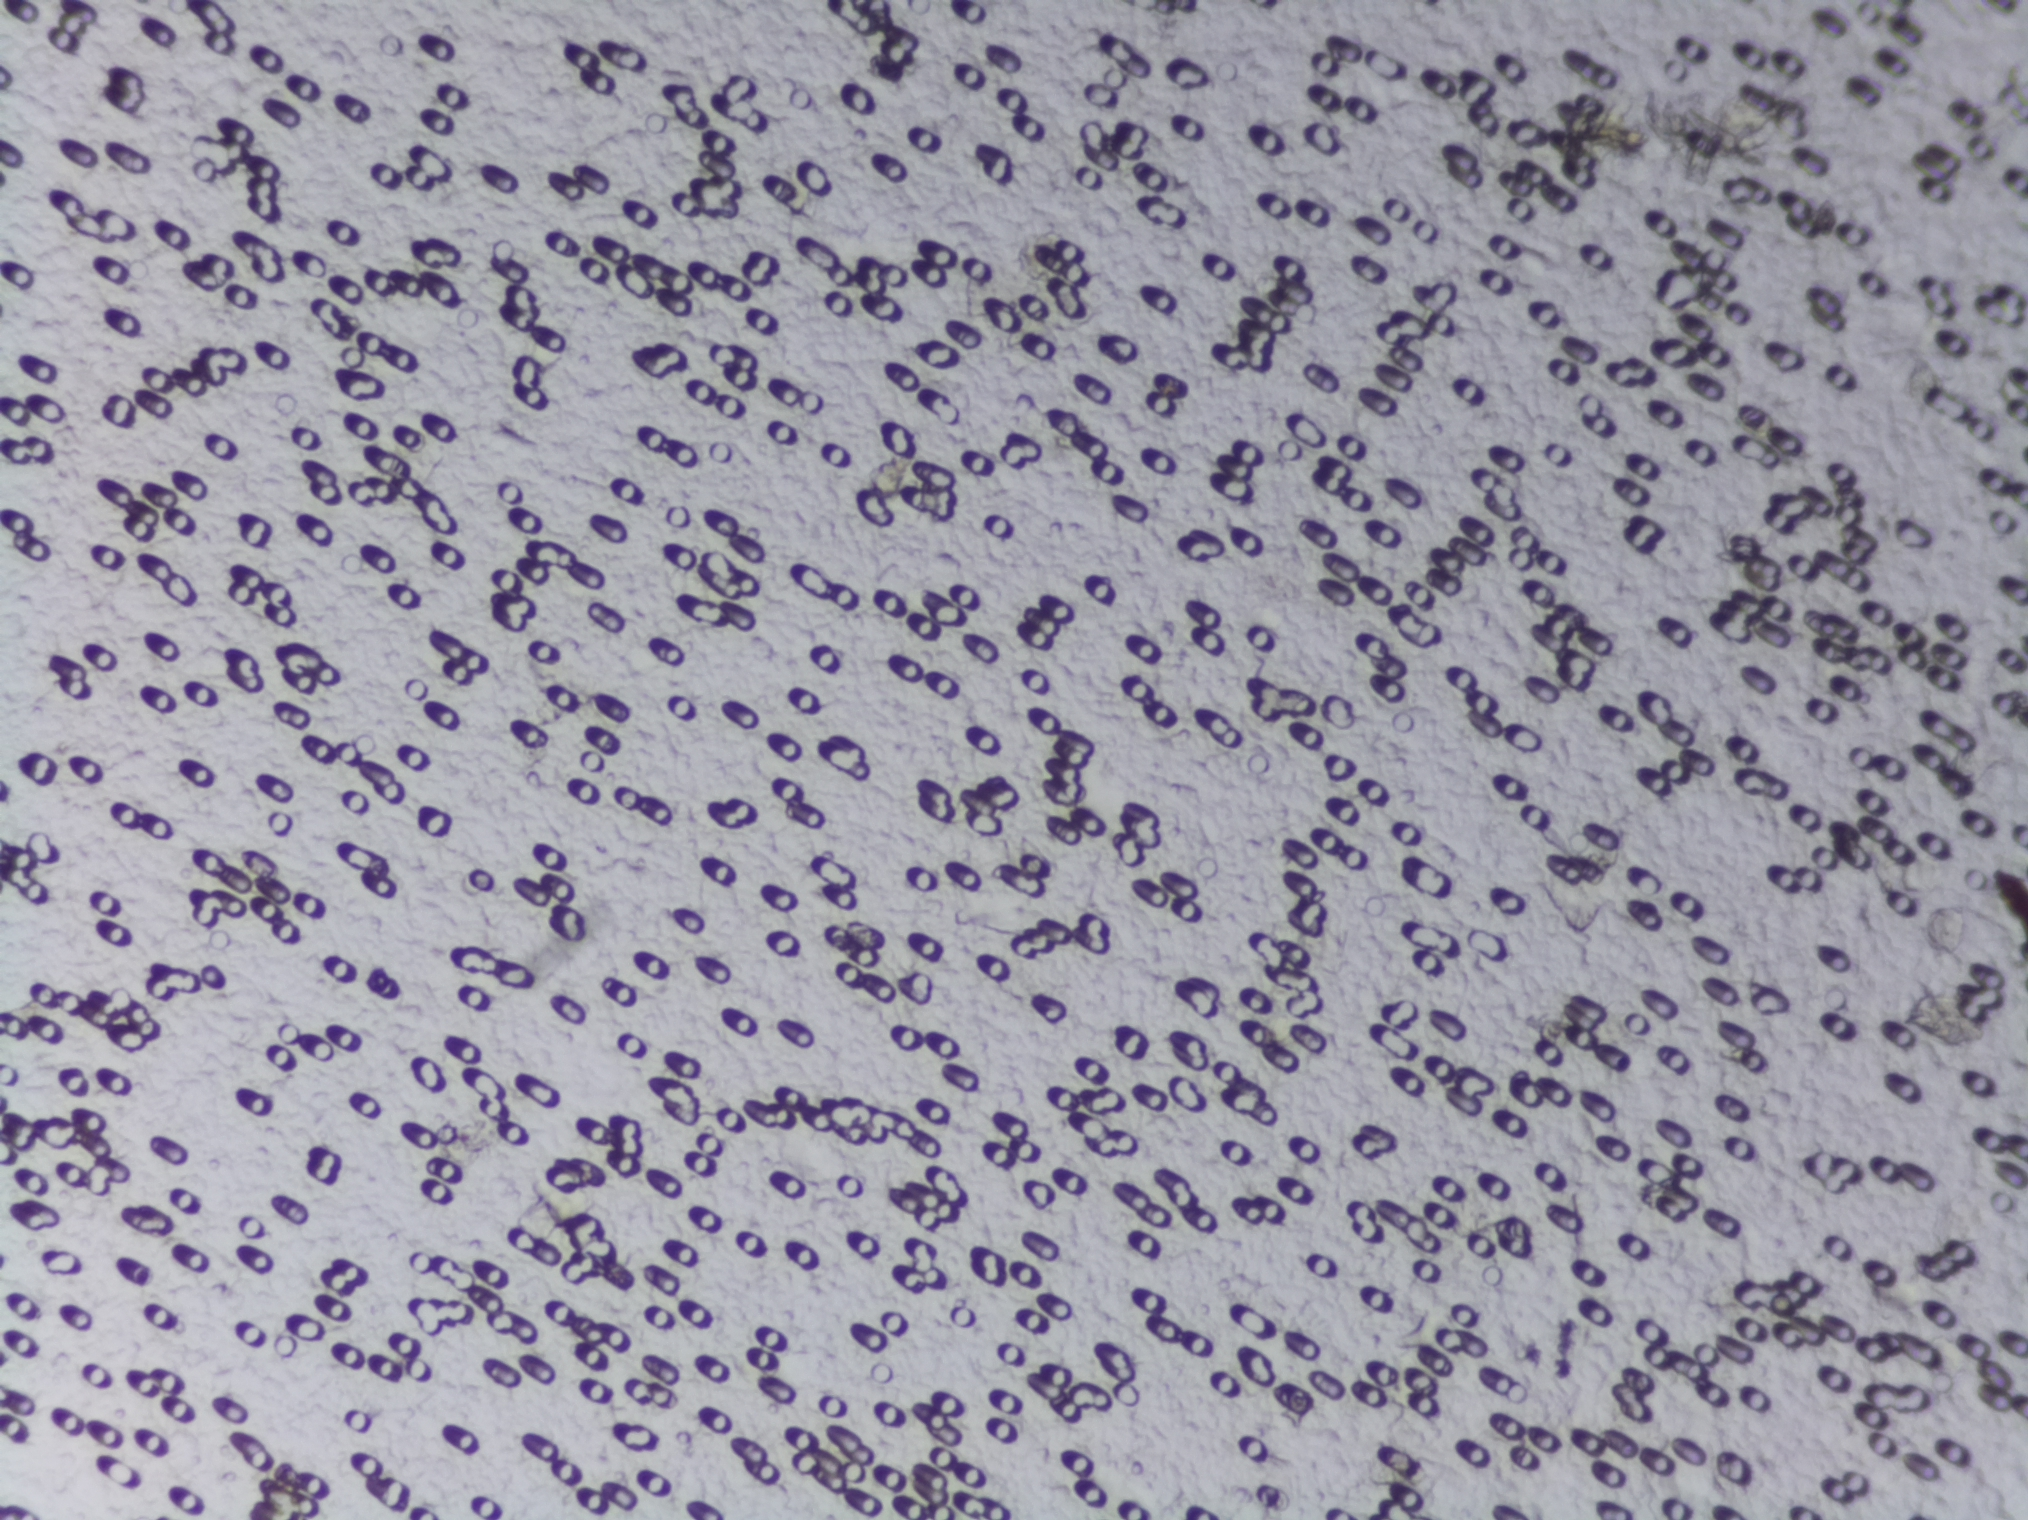
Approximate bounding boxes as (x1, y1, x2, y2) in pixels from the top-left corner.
Schistosoma eggs: none outlined.
Microscope photograph (4× objective) of a membrane that a urine sample was filtered through.